Photograph from an automated digital microscope: urine filter membrane, 4× objective.
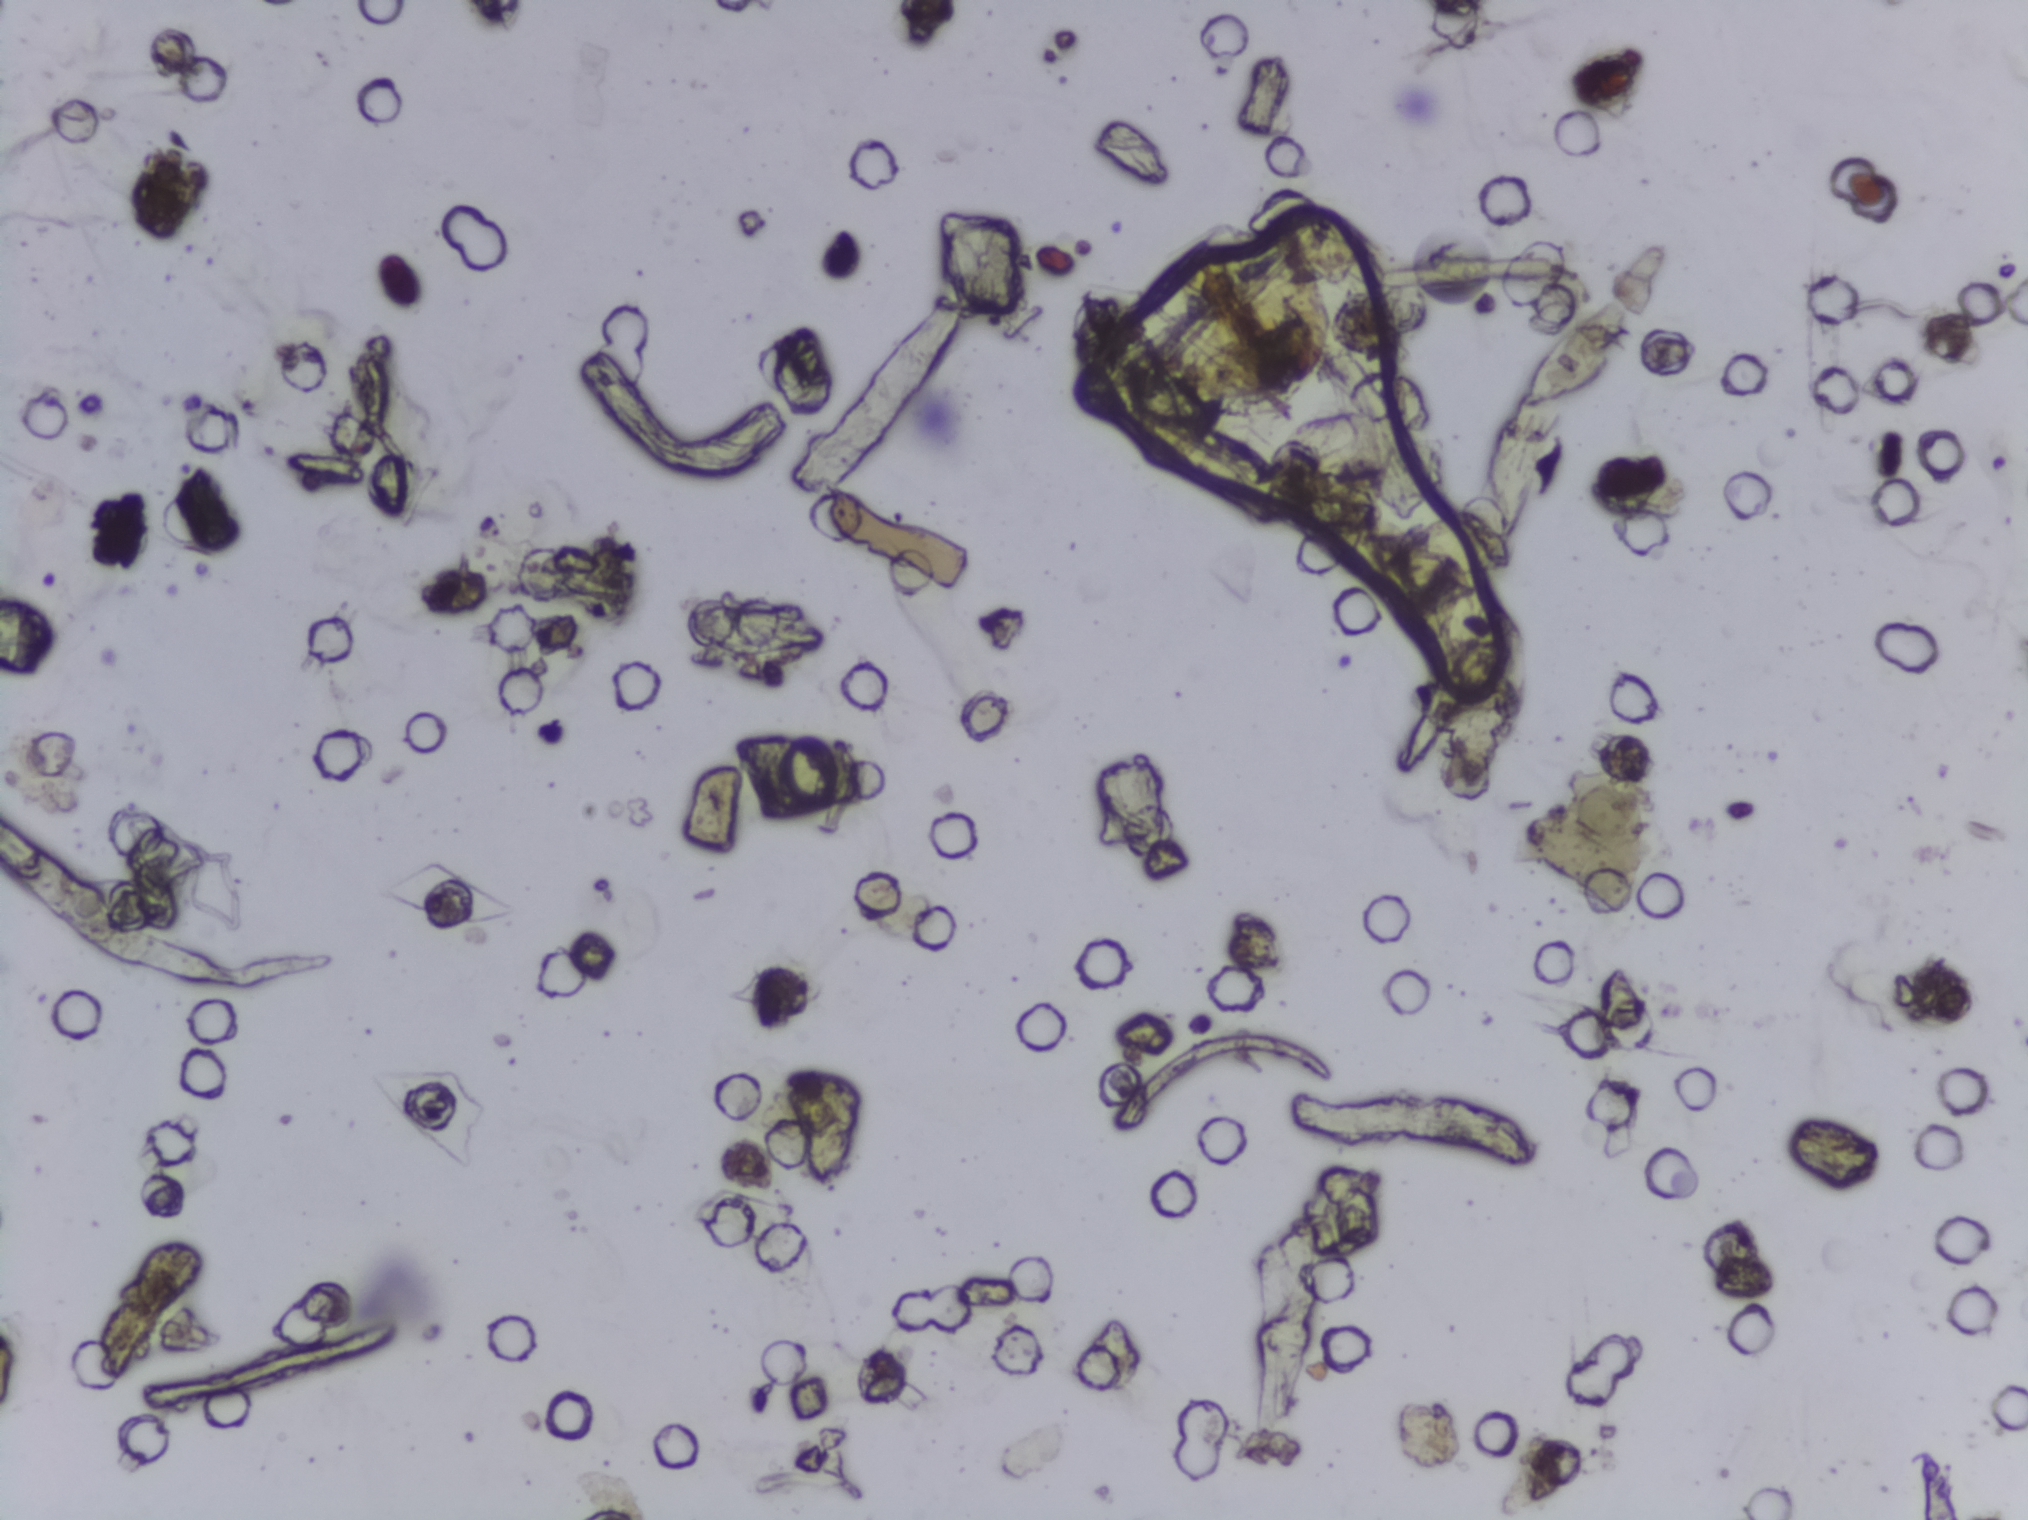
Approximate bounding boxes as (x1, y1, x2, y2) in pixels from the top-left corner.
Schistosoma eggs: none outlined.